Urine filter membrane photographed through a 4× microscope objective. Field of view: about 1.5 mm wide and 1.1 mm high.
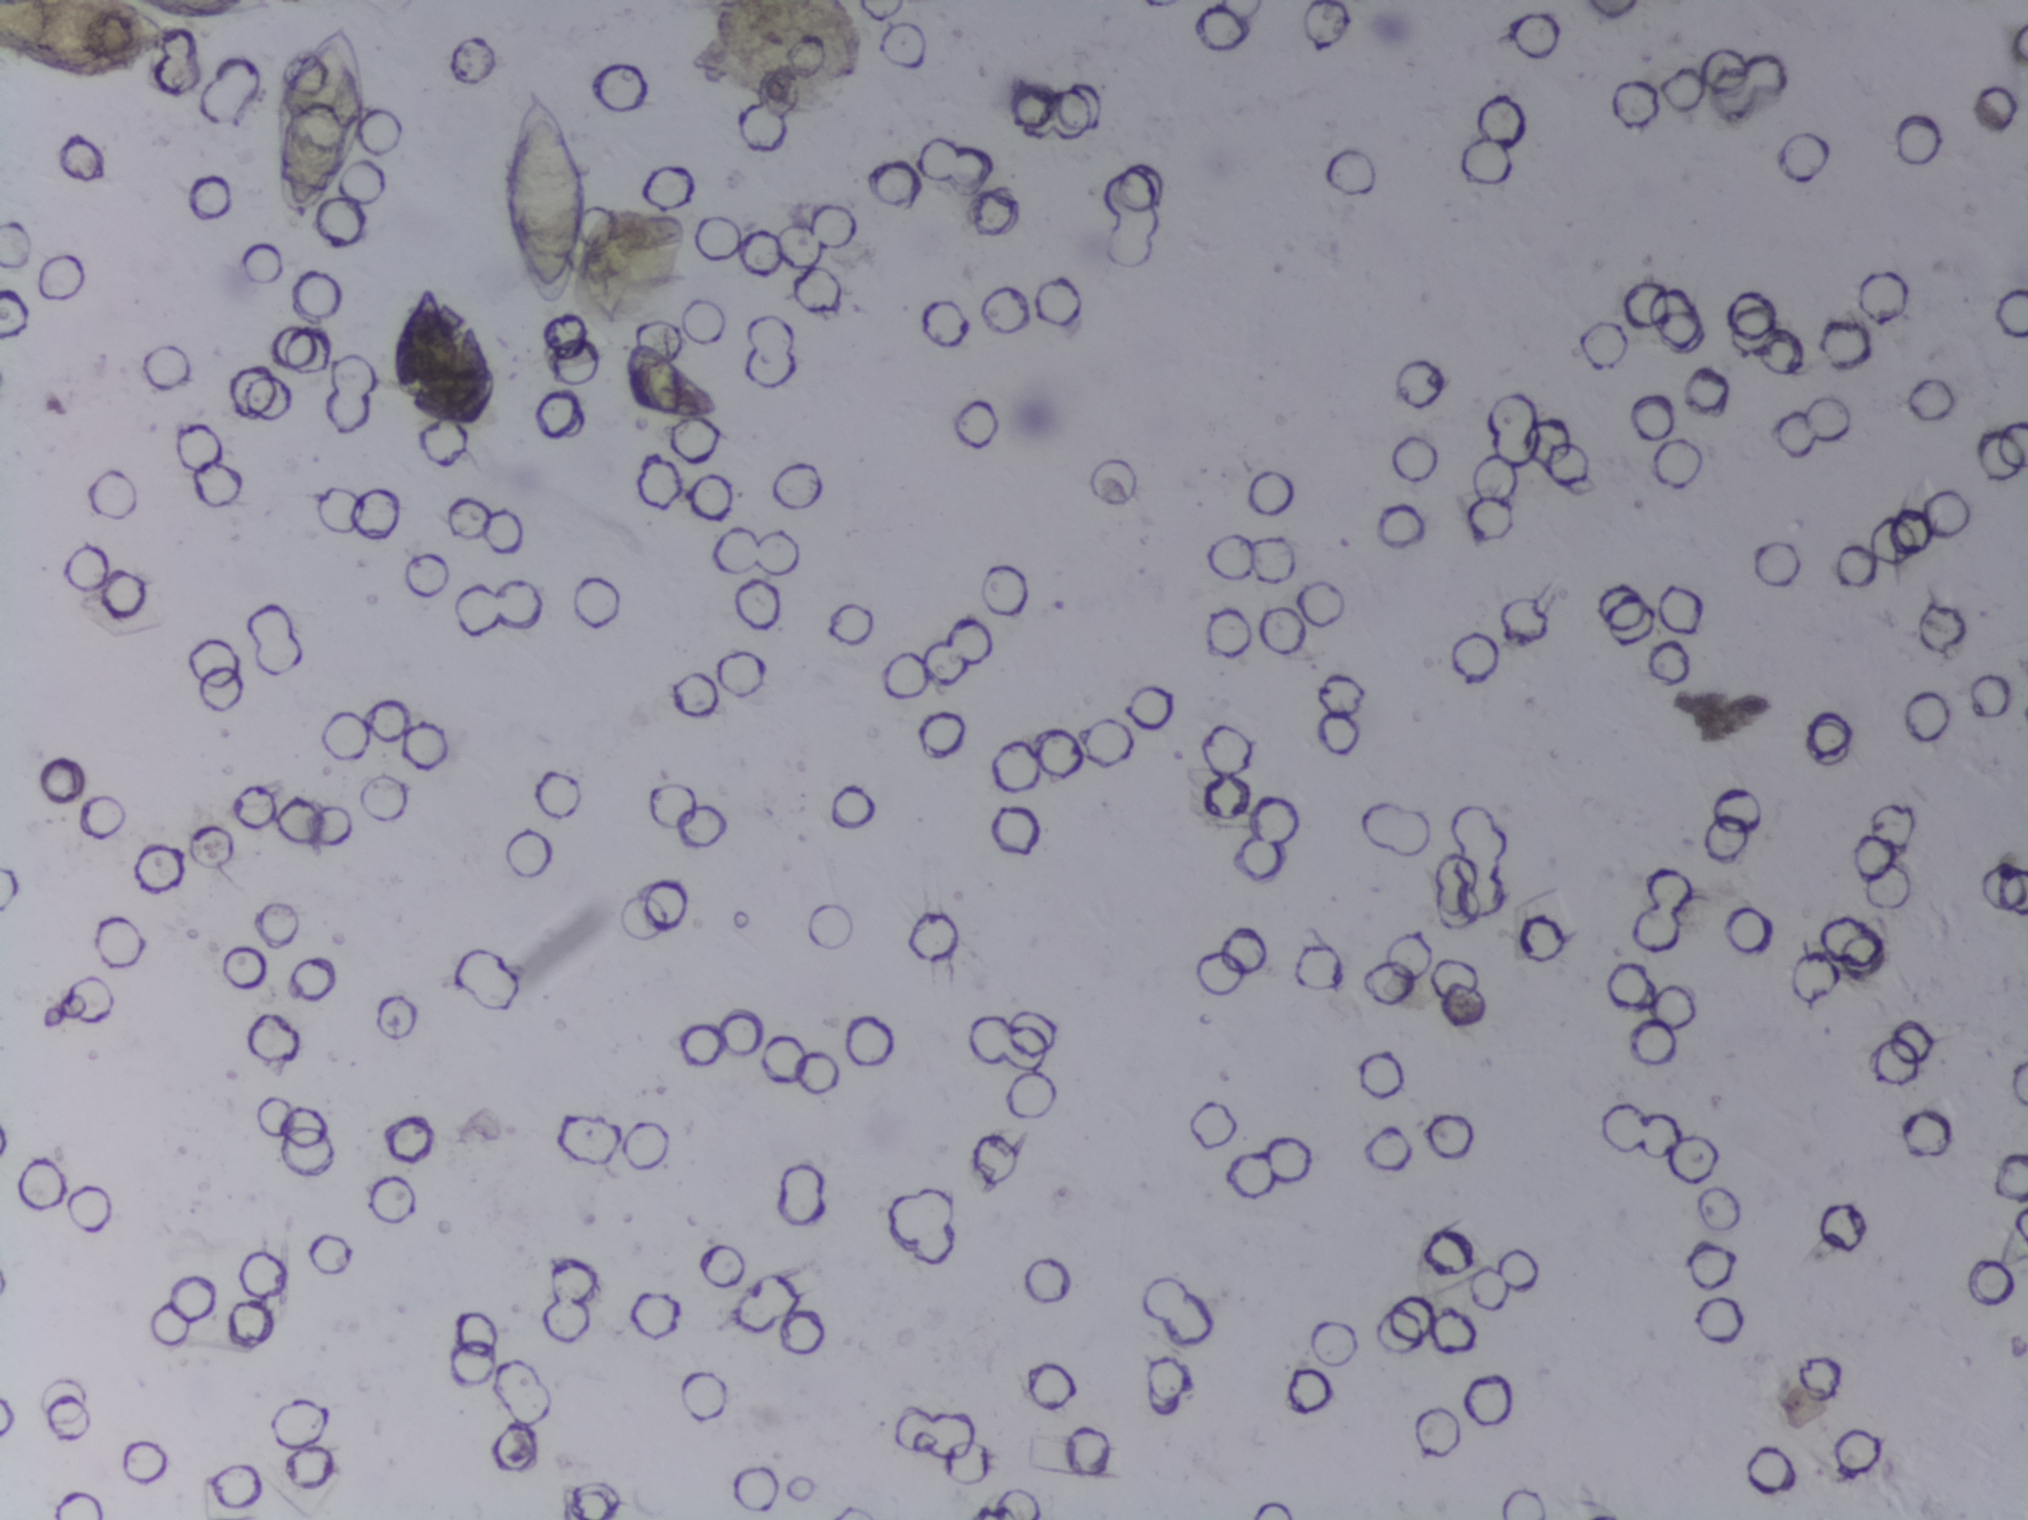
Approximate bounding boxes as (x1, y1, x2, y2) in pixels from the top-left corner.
Findings: five areas outlined as Schistosoma eggs. Locations, left to right: (0, 0, 277, 80) (reaching the left and top edges of the frame); (268, 20, 365, 218); (389, 278, 492, 427); (503, 80, 638, 327); (622, 341, 717, 423). A single outlined area may contain several eggs. A marked egg may occasionally be S. mansoni rather than S. haematobium.